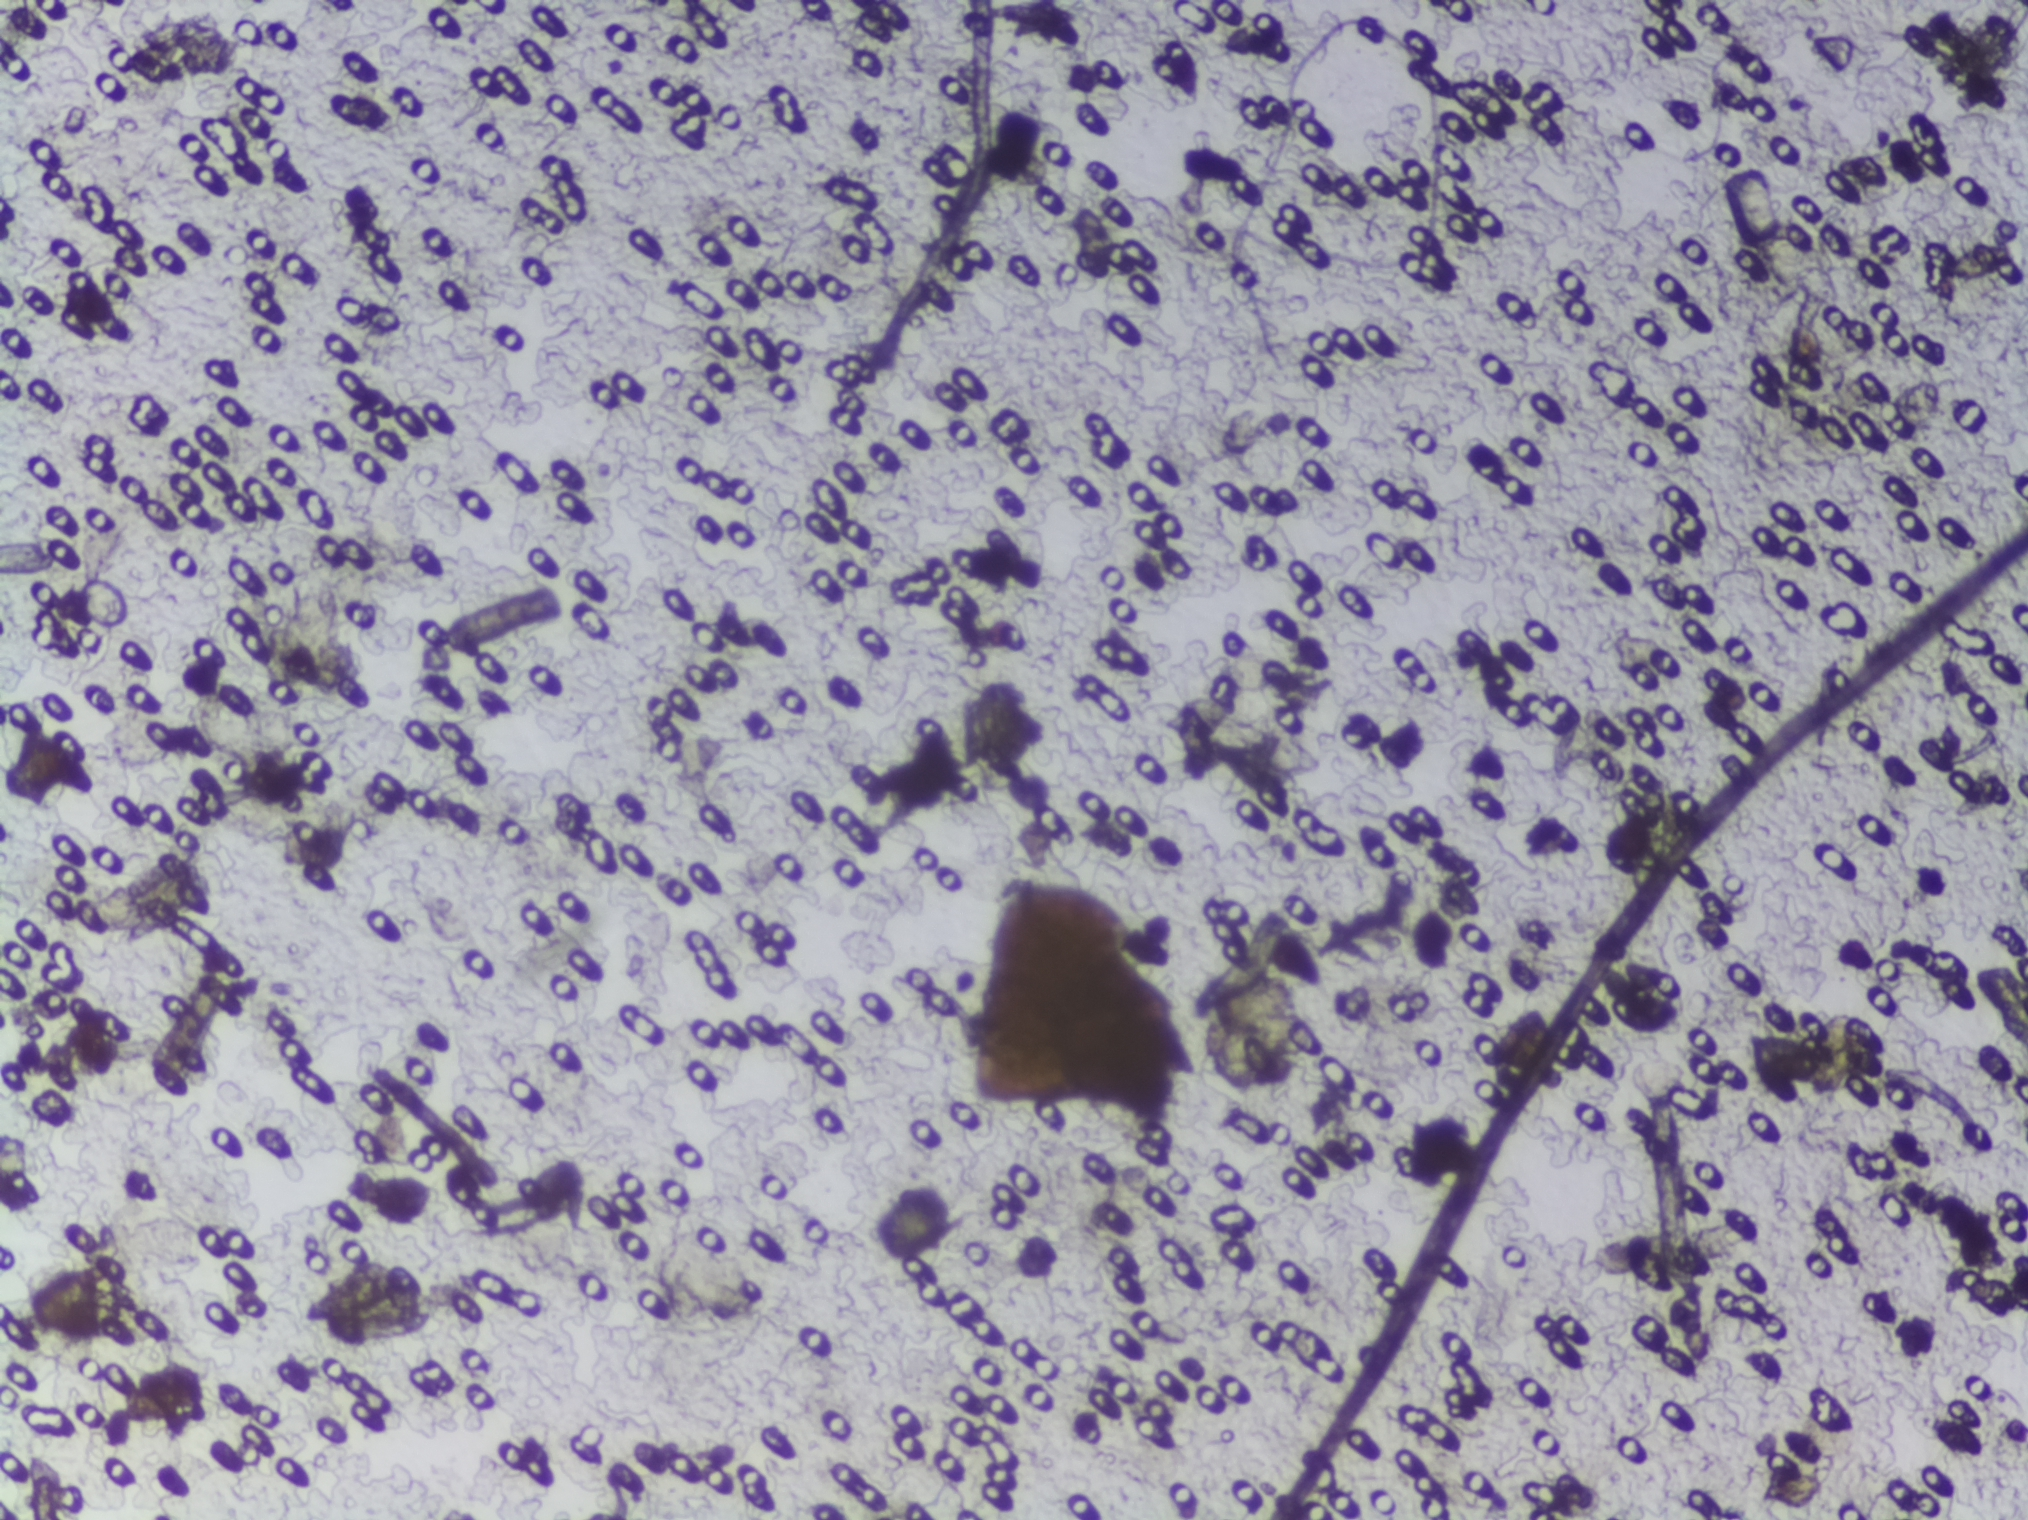
Urine filter membrane photographed through a 4× microscope objective.
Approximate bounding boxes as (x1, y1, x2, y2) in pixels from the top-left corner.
The expert annotation marks no Schistosoma egg in this field of view.